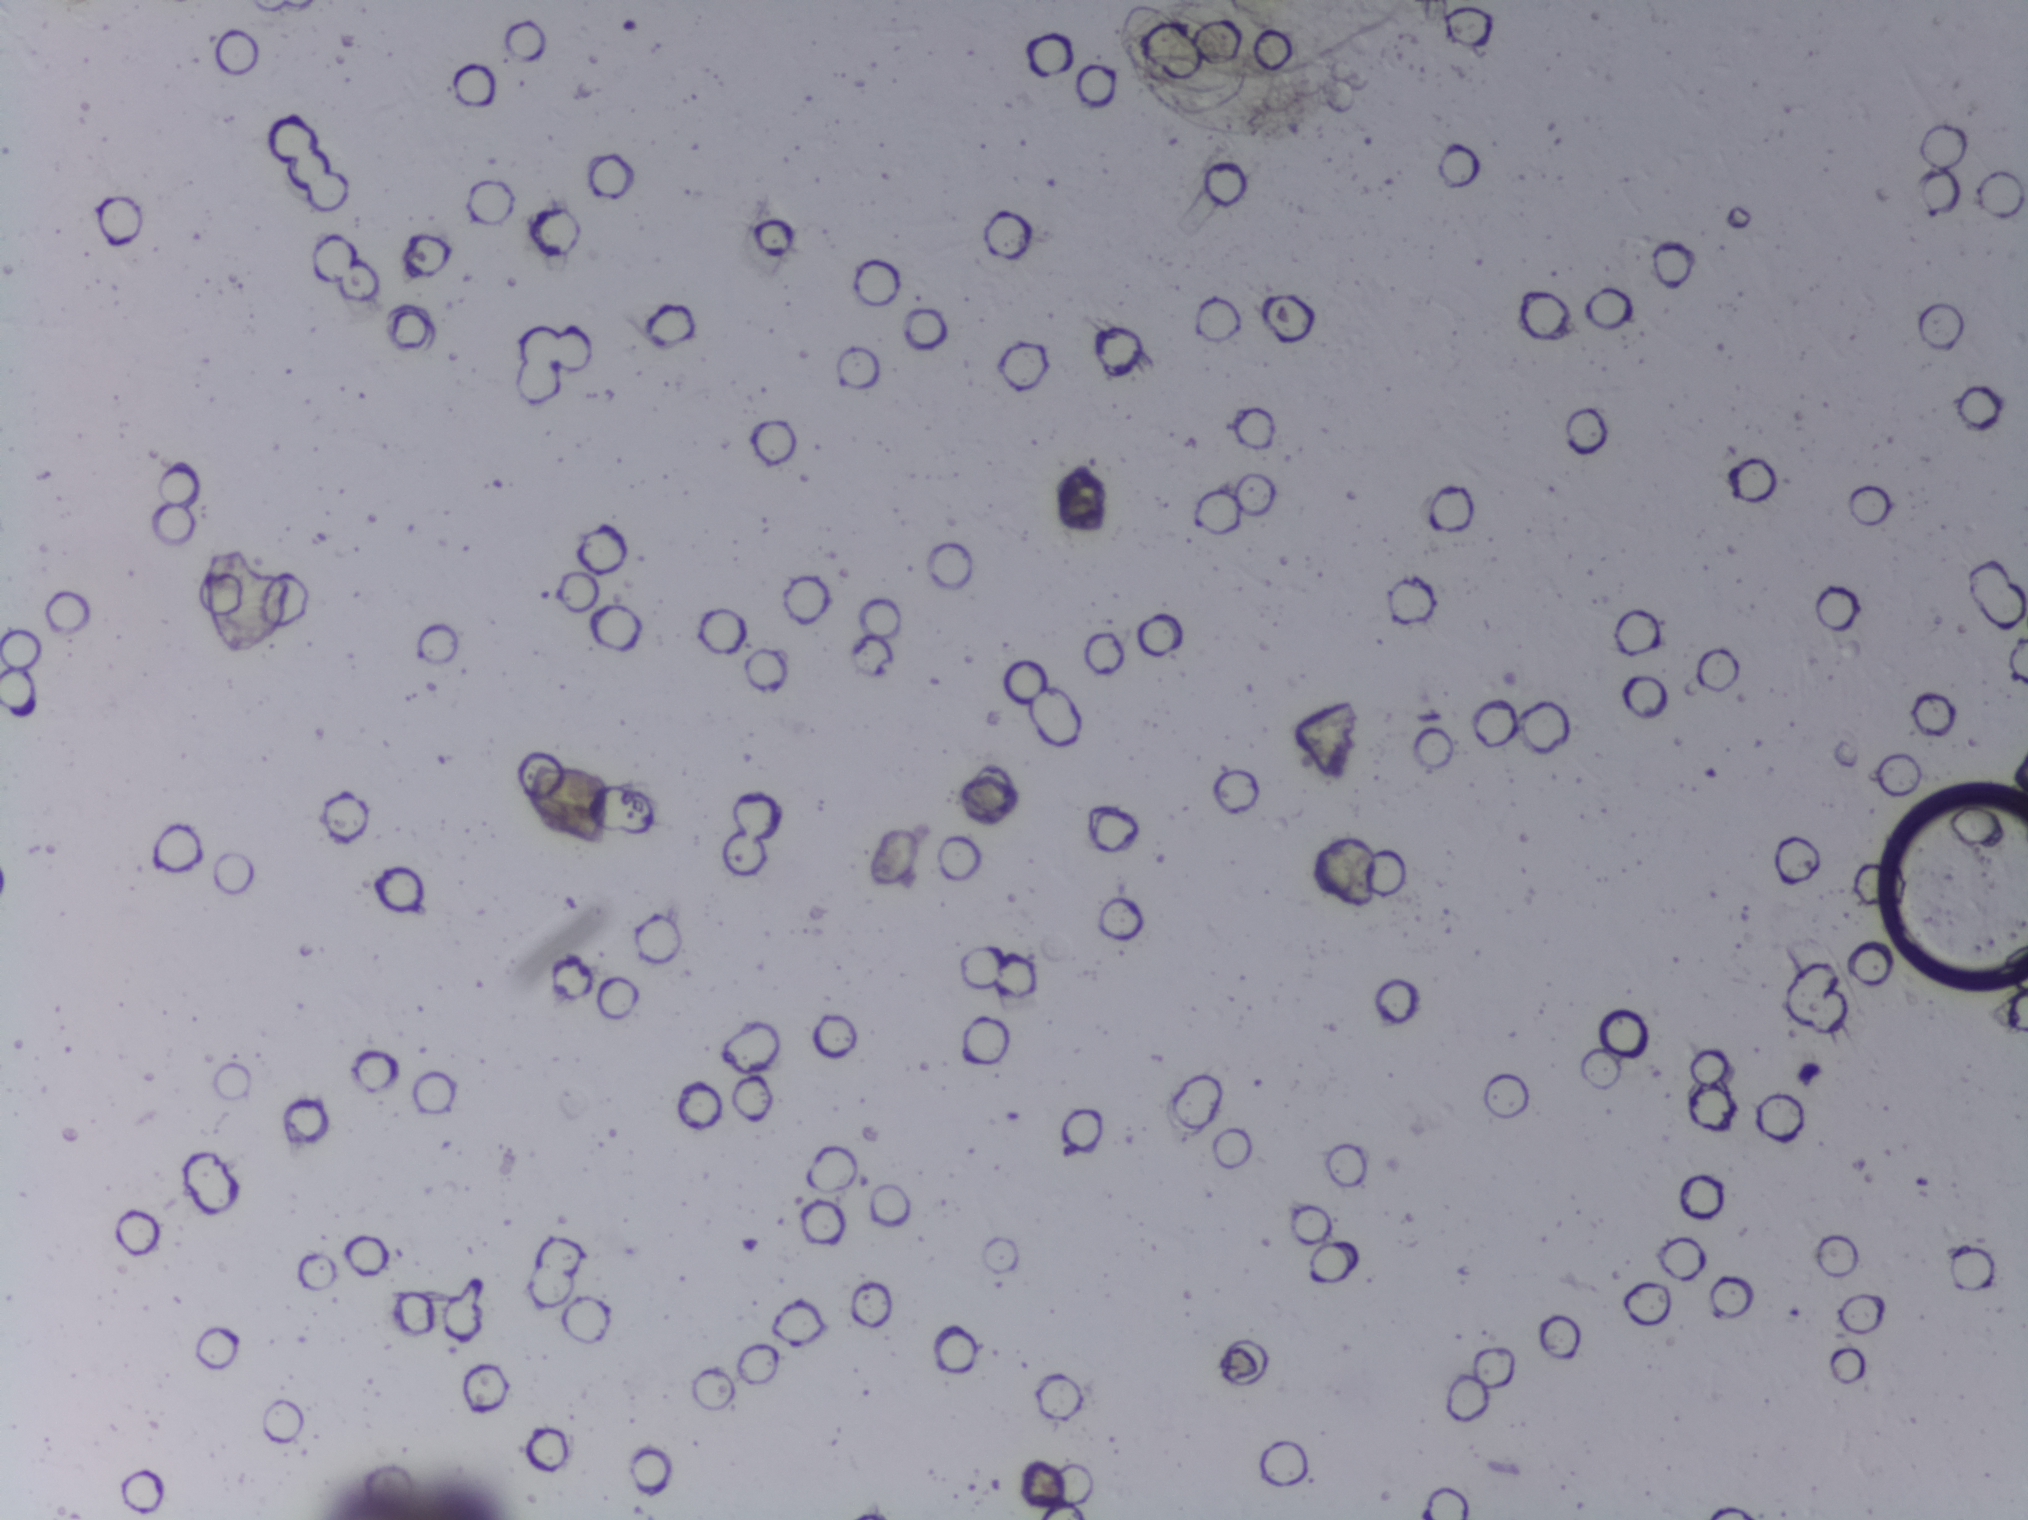
Photomicrograph of a urine filtration membrane, 4× objective.
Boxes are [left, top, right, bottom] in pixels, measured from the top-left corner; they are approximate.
The expert annotation outlines no Schistosoma egg in this image.